One field of view of a urine filter membrane, 4× objective, 2028 × 1520 pixels.
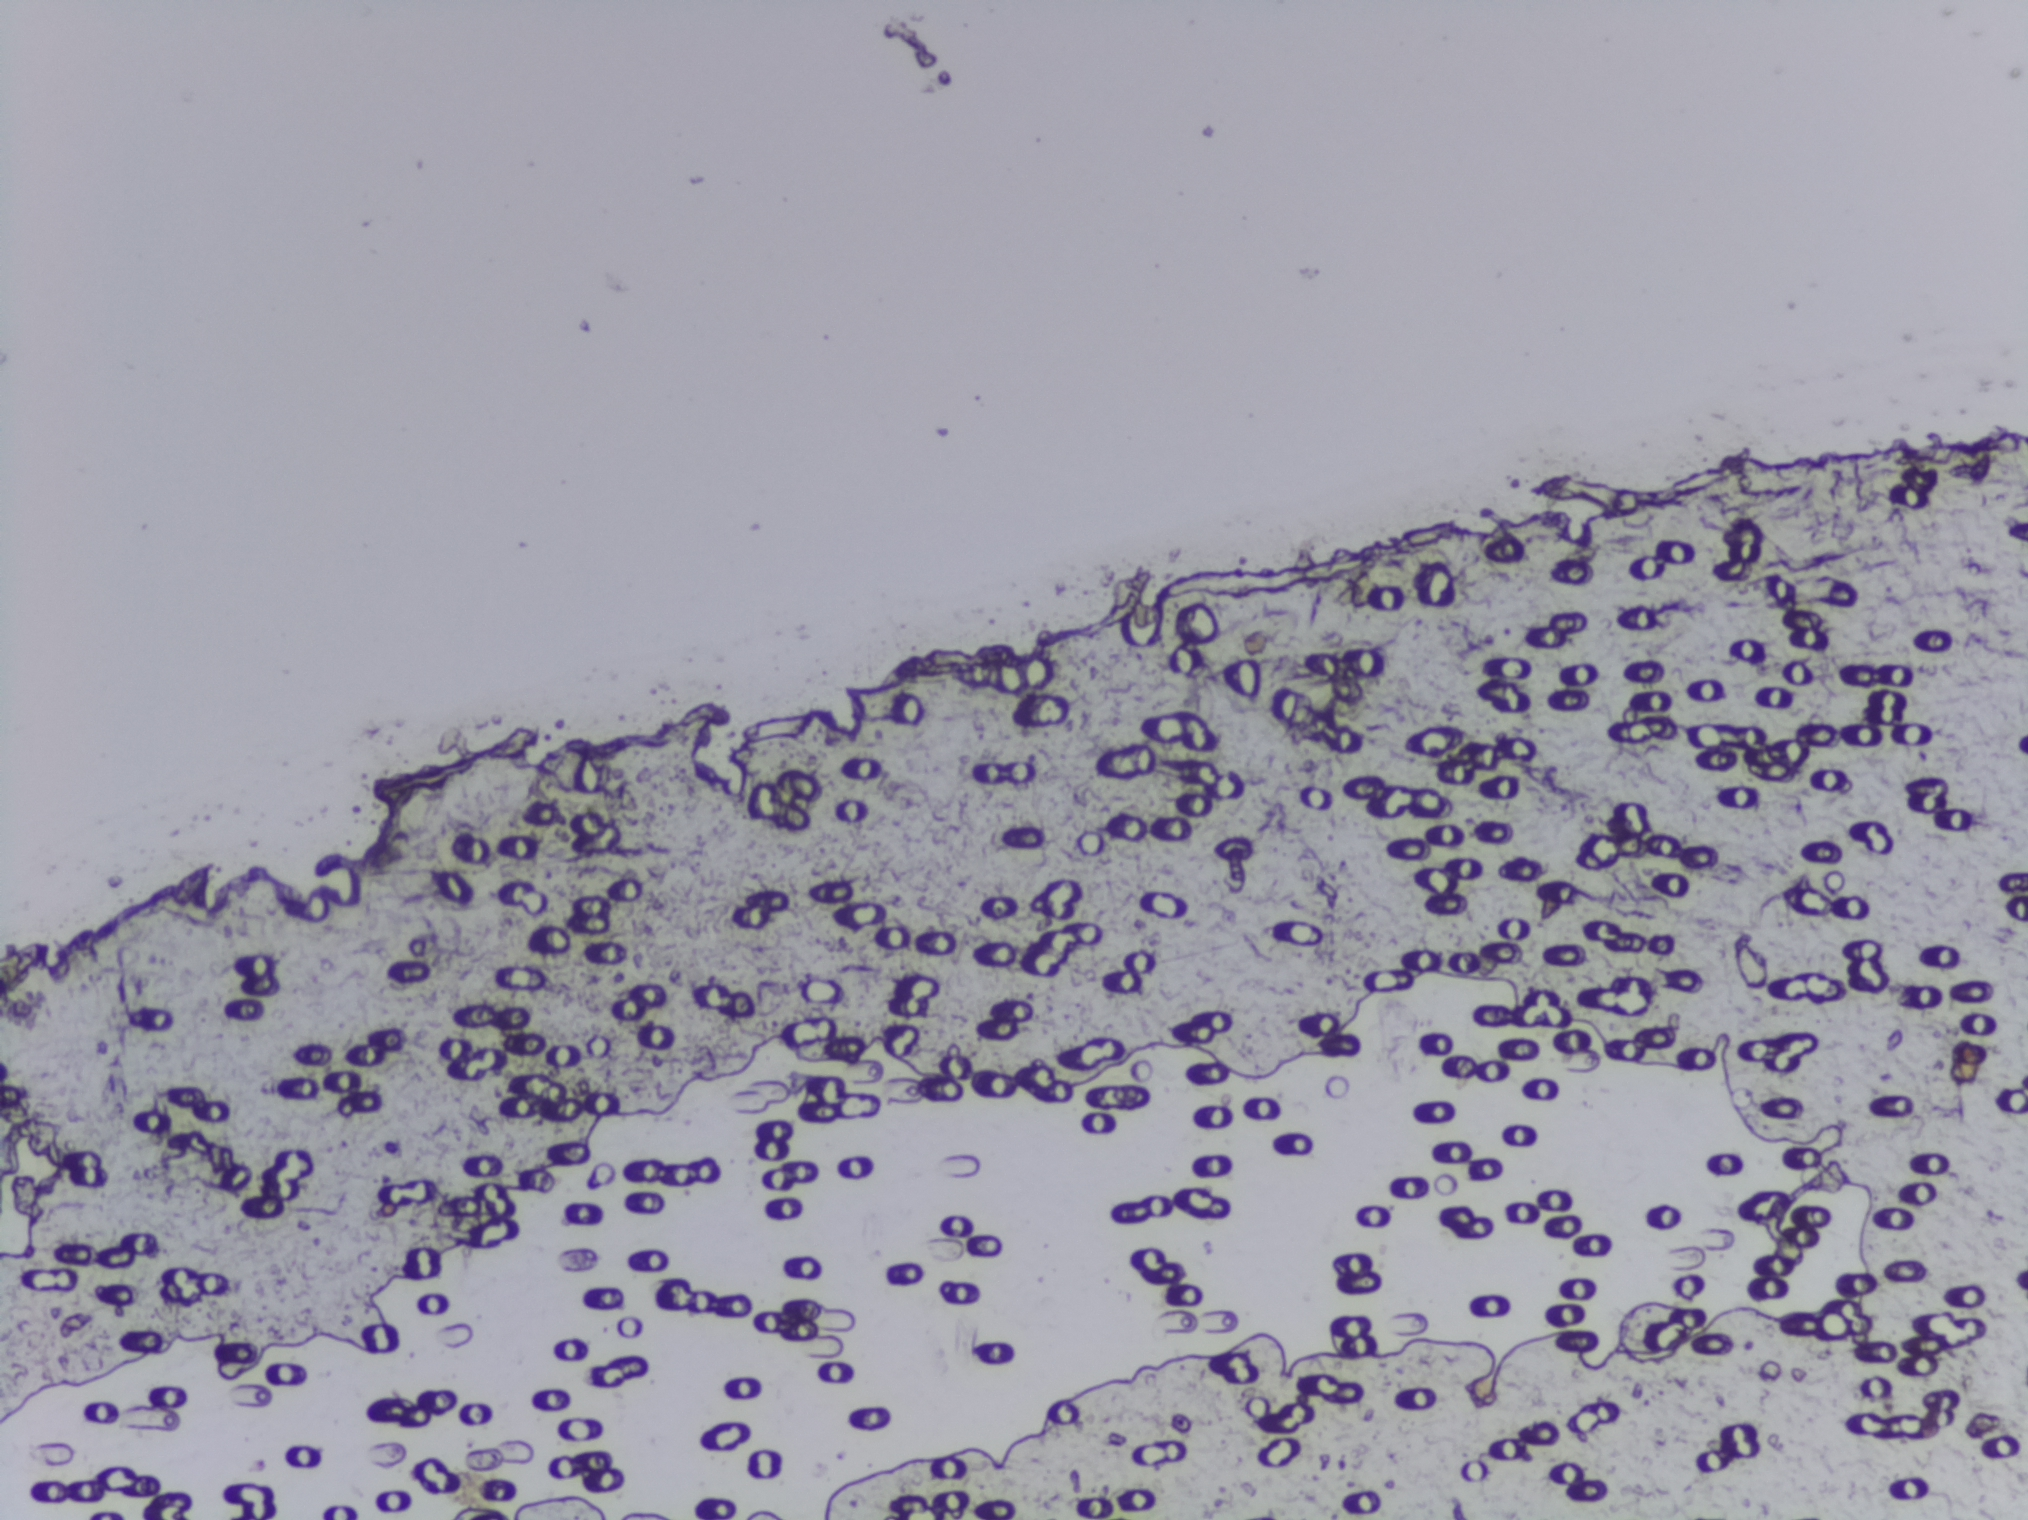
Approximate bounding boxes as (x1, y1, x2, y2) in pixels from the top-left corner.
The expert annotation outlines no Schistosoma egg in this image.